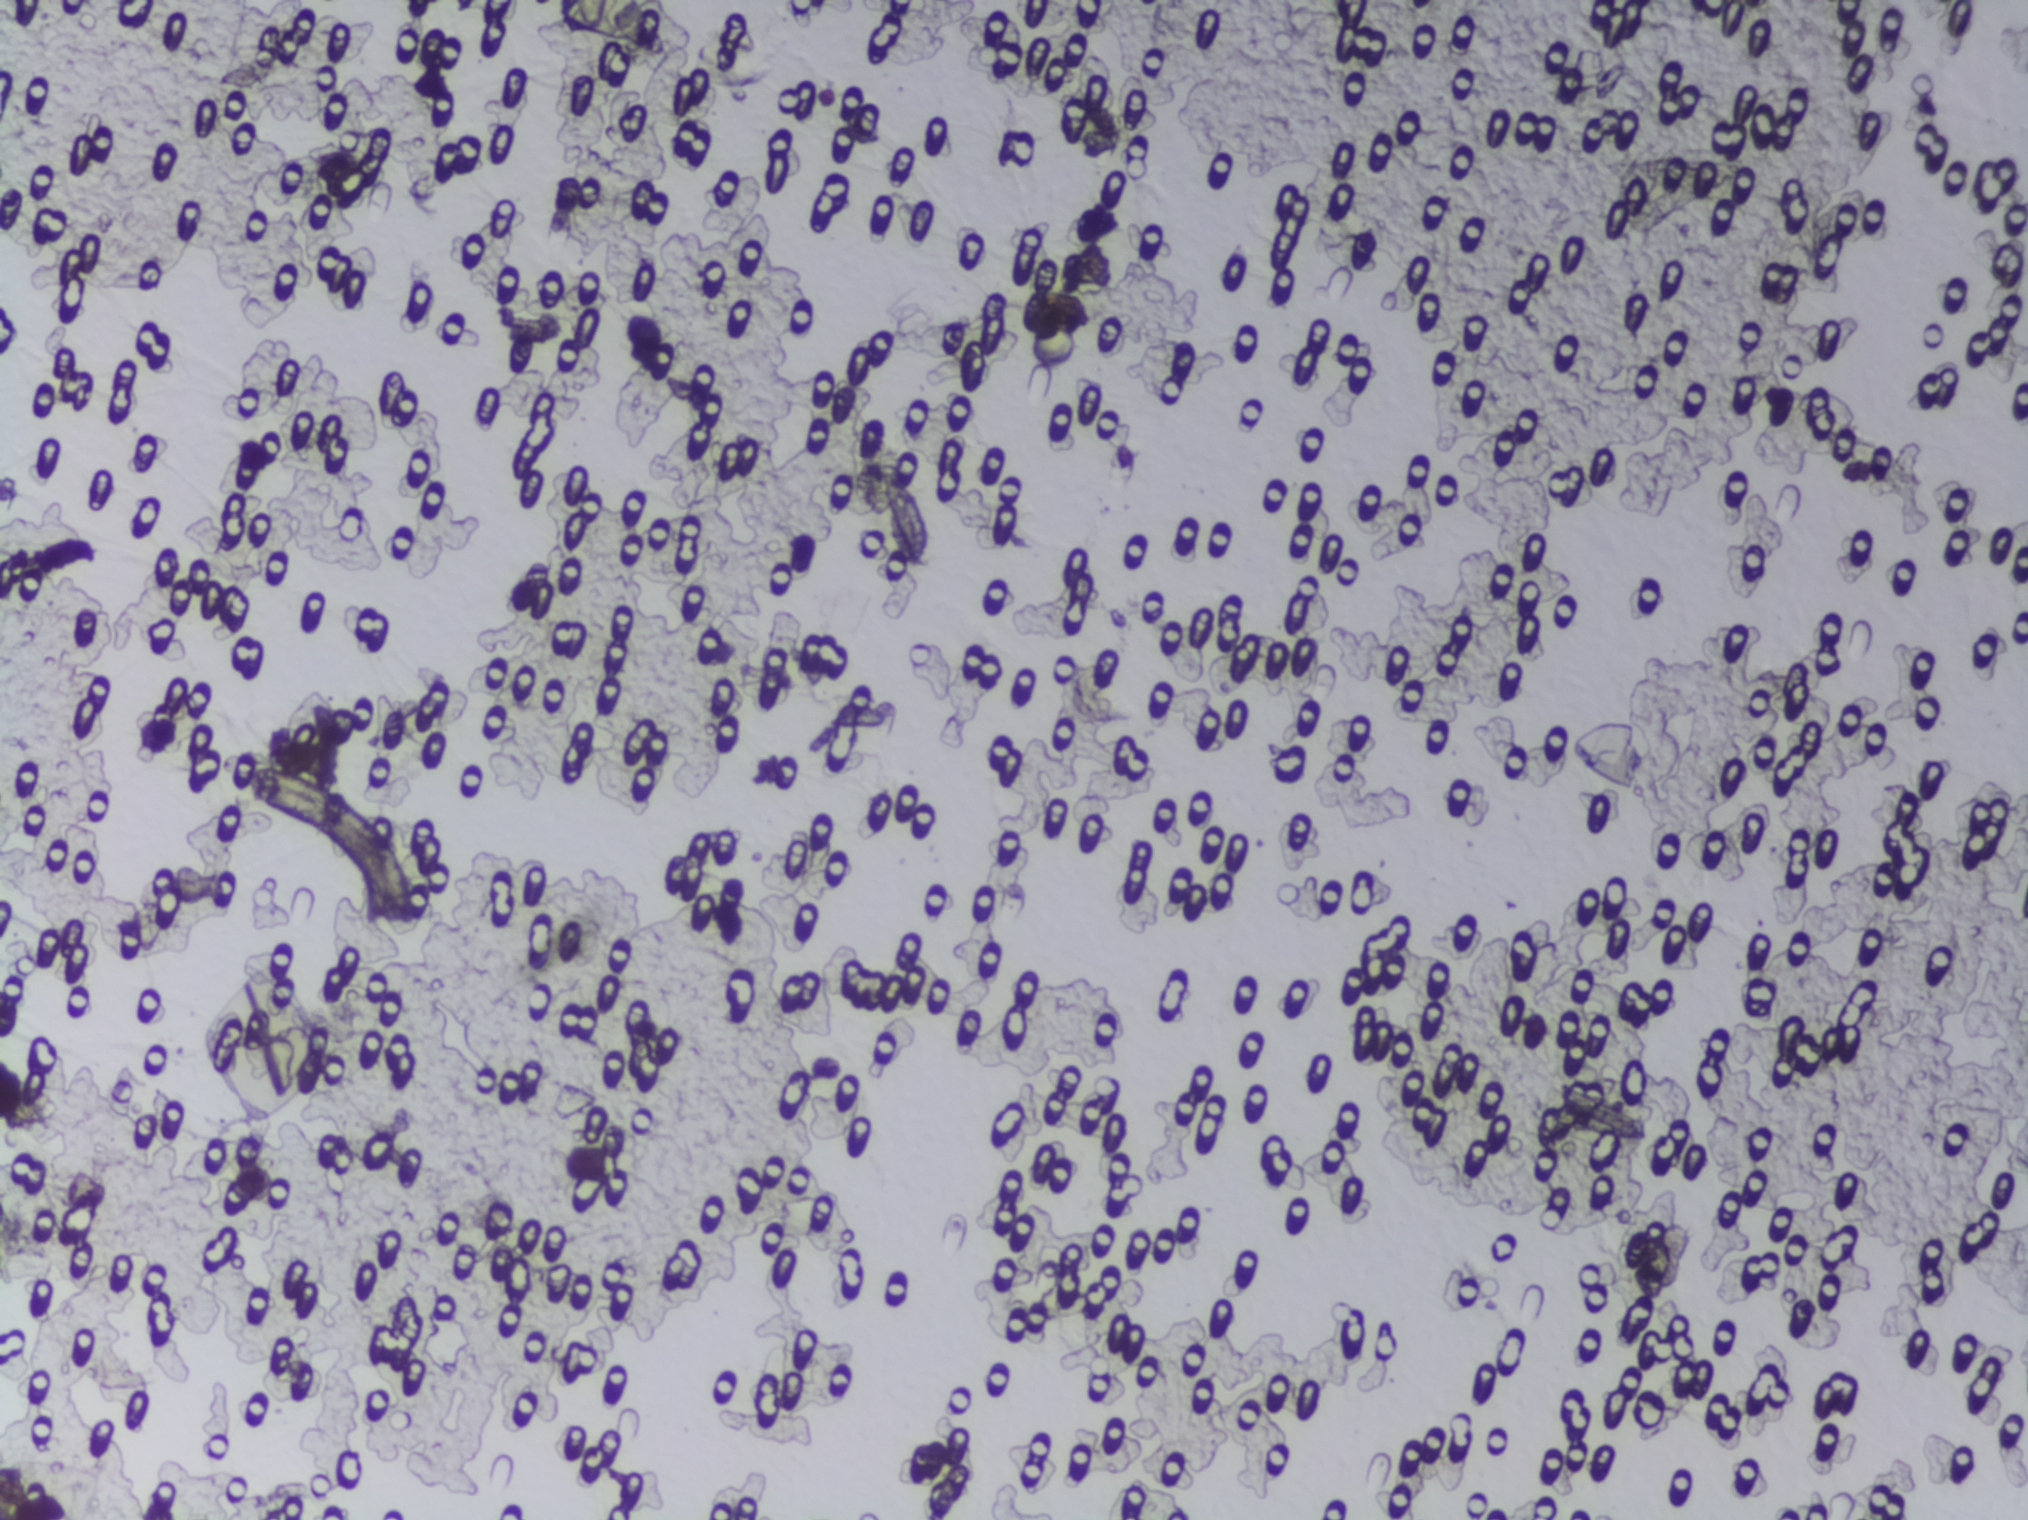
Urine filtration membrane under a 4× objective, photographed by an automated digital microscope.
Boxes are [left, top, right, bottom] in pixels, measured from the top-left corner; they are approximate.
The expert annotation marks no Schistosoma egg in this field of view.